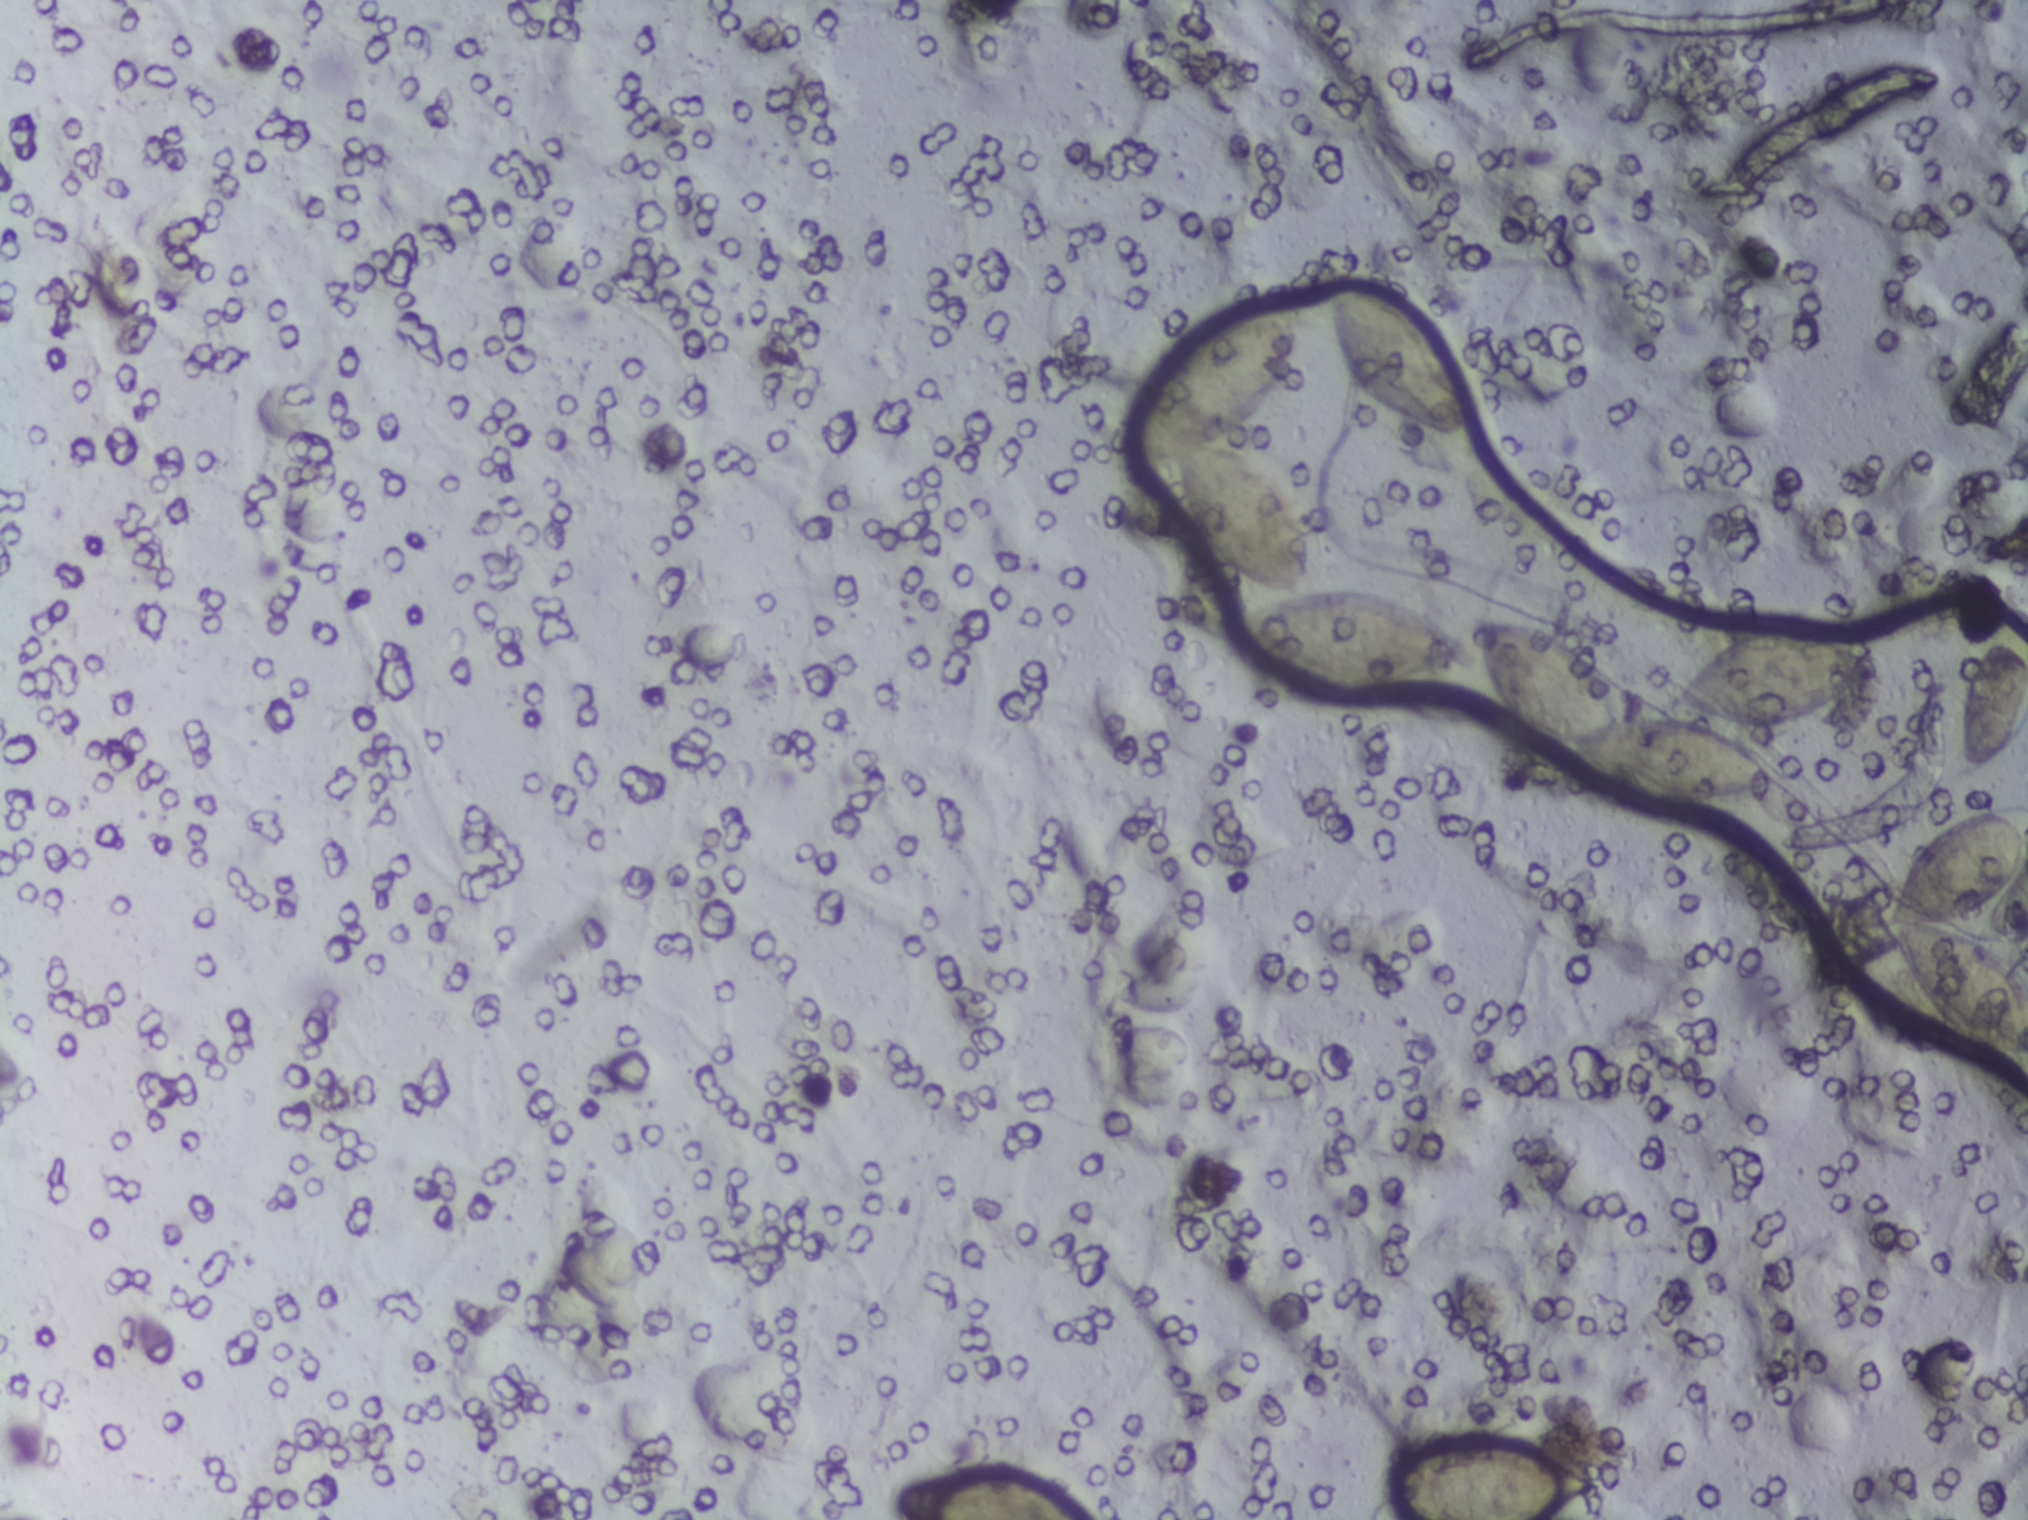
Photomicrograph of a urine filtration membrane, 4× objective.
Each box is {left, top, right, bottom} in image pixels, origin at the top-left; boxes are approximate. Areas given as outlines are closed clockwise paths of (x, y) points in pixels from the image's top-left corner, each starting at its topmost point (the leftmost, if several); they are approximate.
Findings: eight areas outlined as Schistosoma eggs. Locations, left to right: box {898, 1469, 1098, 1519} (reaching the bottom edge of the frame); outline (1280, 299), (1293, 299), (1297, 313), (1288, 373), (1261, 414), (1227, 439), (1275, 470), (1299, 510), (1311, 545), (1303, 589), (1368, 589), (1432, 614), (1469, 647), (1466, 658), (1399, 692), (1325, 691), (1253, 656), (1226, 613), (1267, 595), (1222, 571), (1192, 544), (1172, 461), (1126, 462), (1134, 417), (1175, 341) (eggs clustered together); box {1326, 282, 1471, 442}; box {1385, 1437, 1601, 1519} (reaching the bottom edge of the frame); outline (1496, 618), (1522, 619), (1567, 636), (1614, 674), (1627, 716), (1681, 718), (1758, 746), (1784, 768), (1786, 778), (1728, 799), (1687, 803), (1645, 801), (1607, 785), (1573, 764), (1558, 738), (1529, 730), (1498, 704), (1473, 638), (1475, 619); box {1664, 626, 1877, 728}; box {1883, 804, 2027, 1055} (reaching the right edge of the frame); box {1956, 640, 2027, 781} (reaching the right edge of the frame). An outlined area can hold more than one egg.